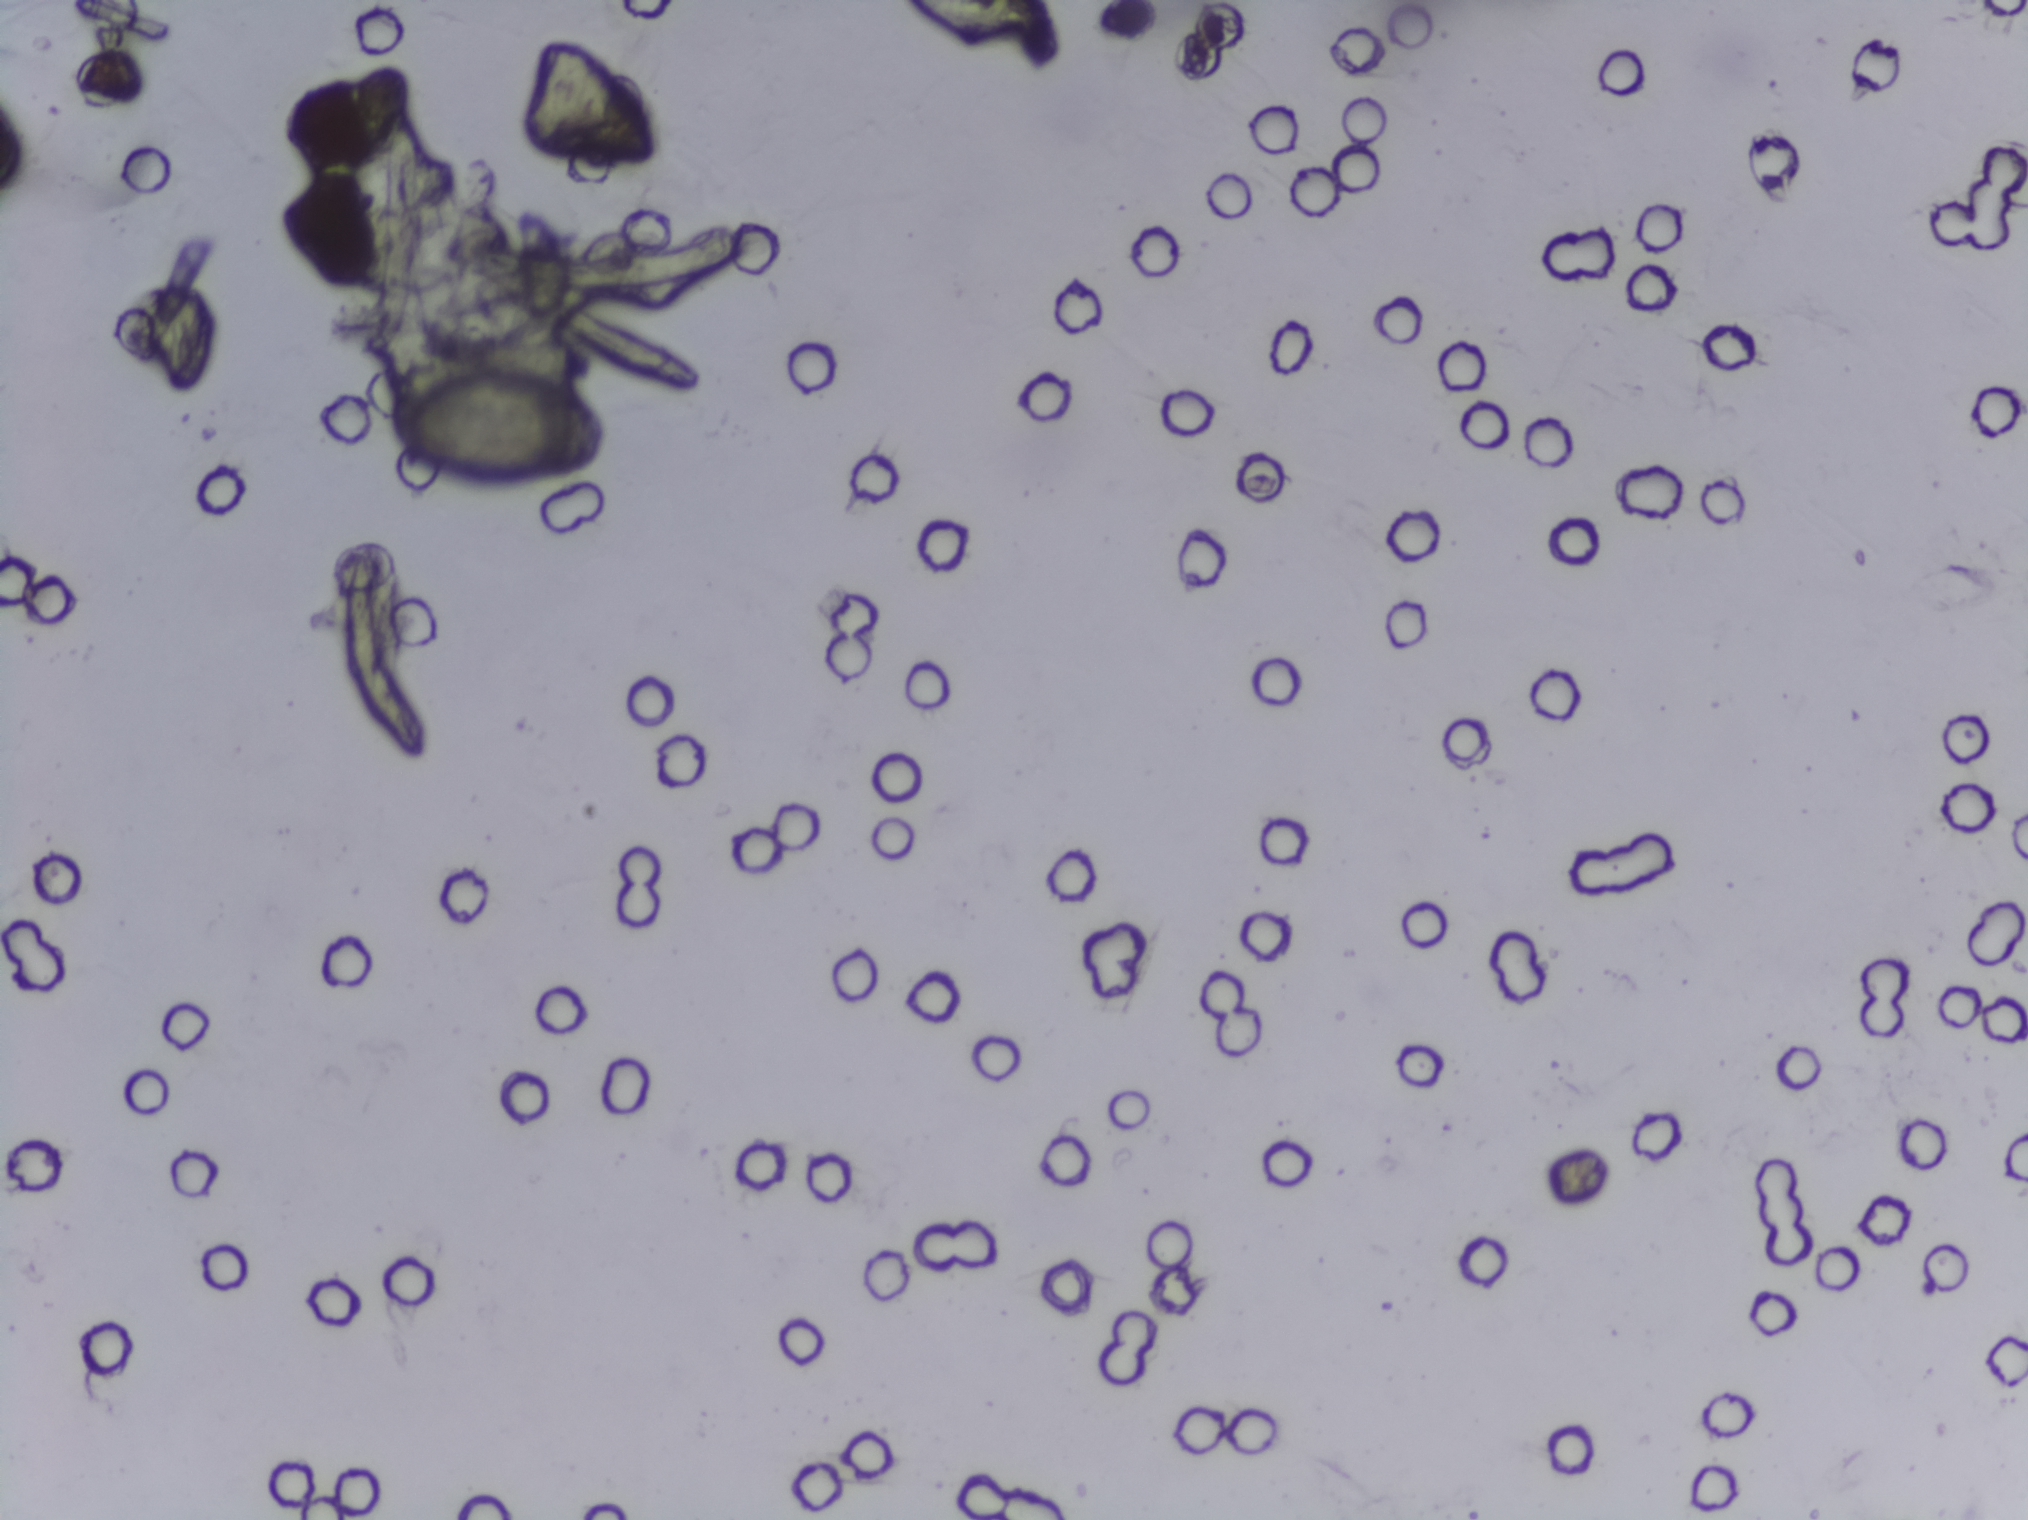
Microscope photograph (4× objective) of a membrane that a urine sample was filtered through.
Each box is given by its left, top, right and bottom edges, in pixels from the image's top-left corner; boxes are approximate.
Findings: one area outlined as Schistosoma eggs. Location: (left=389, top=367, right=611, bottom=477). About 0.6% of the image's pixels are marked (the marked pixels themselves, not the box around them). Eggs that touch can end up inside the same outlined area.